Photomicrograph of a urine filtration membrane, 4× objective. The field of view is about 1.5 mm × 1.1 mm.
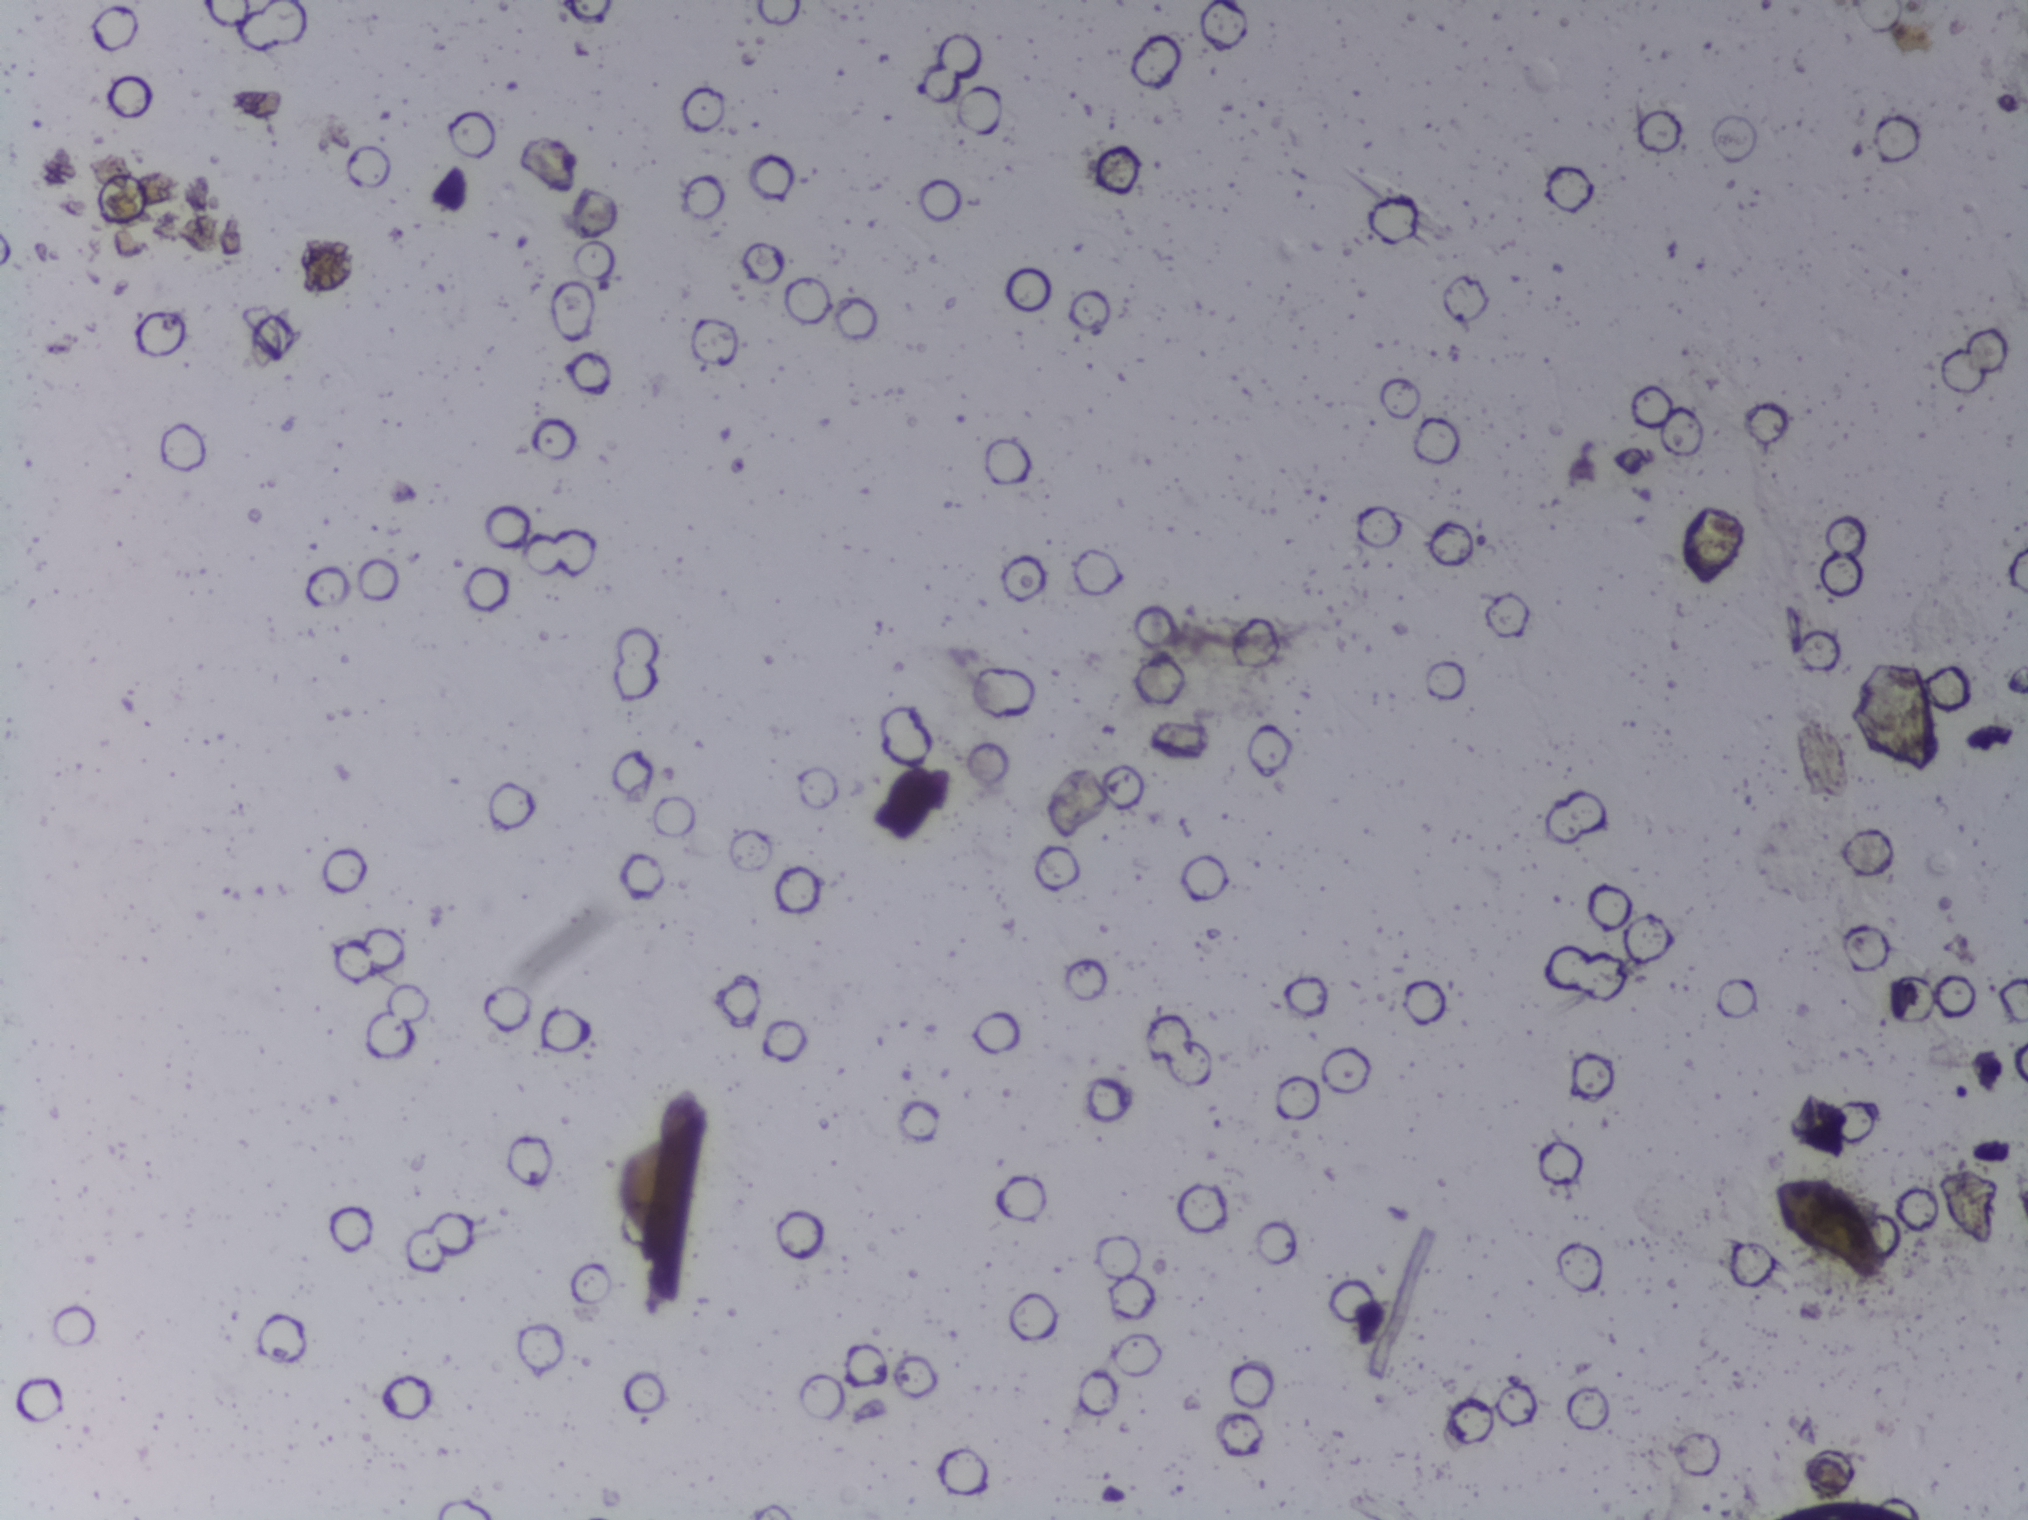
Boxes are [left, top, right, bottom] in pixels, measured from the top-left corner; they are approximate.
The expert annotation outlines no Schistosoma egg in this image.